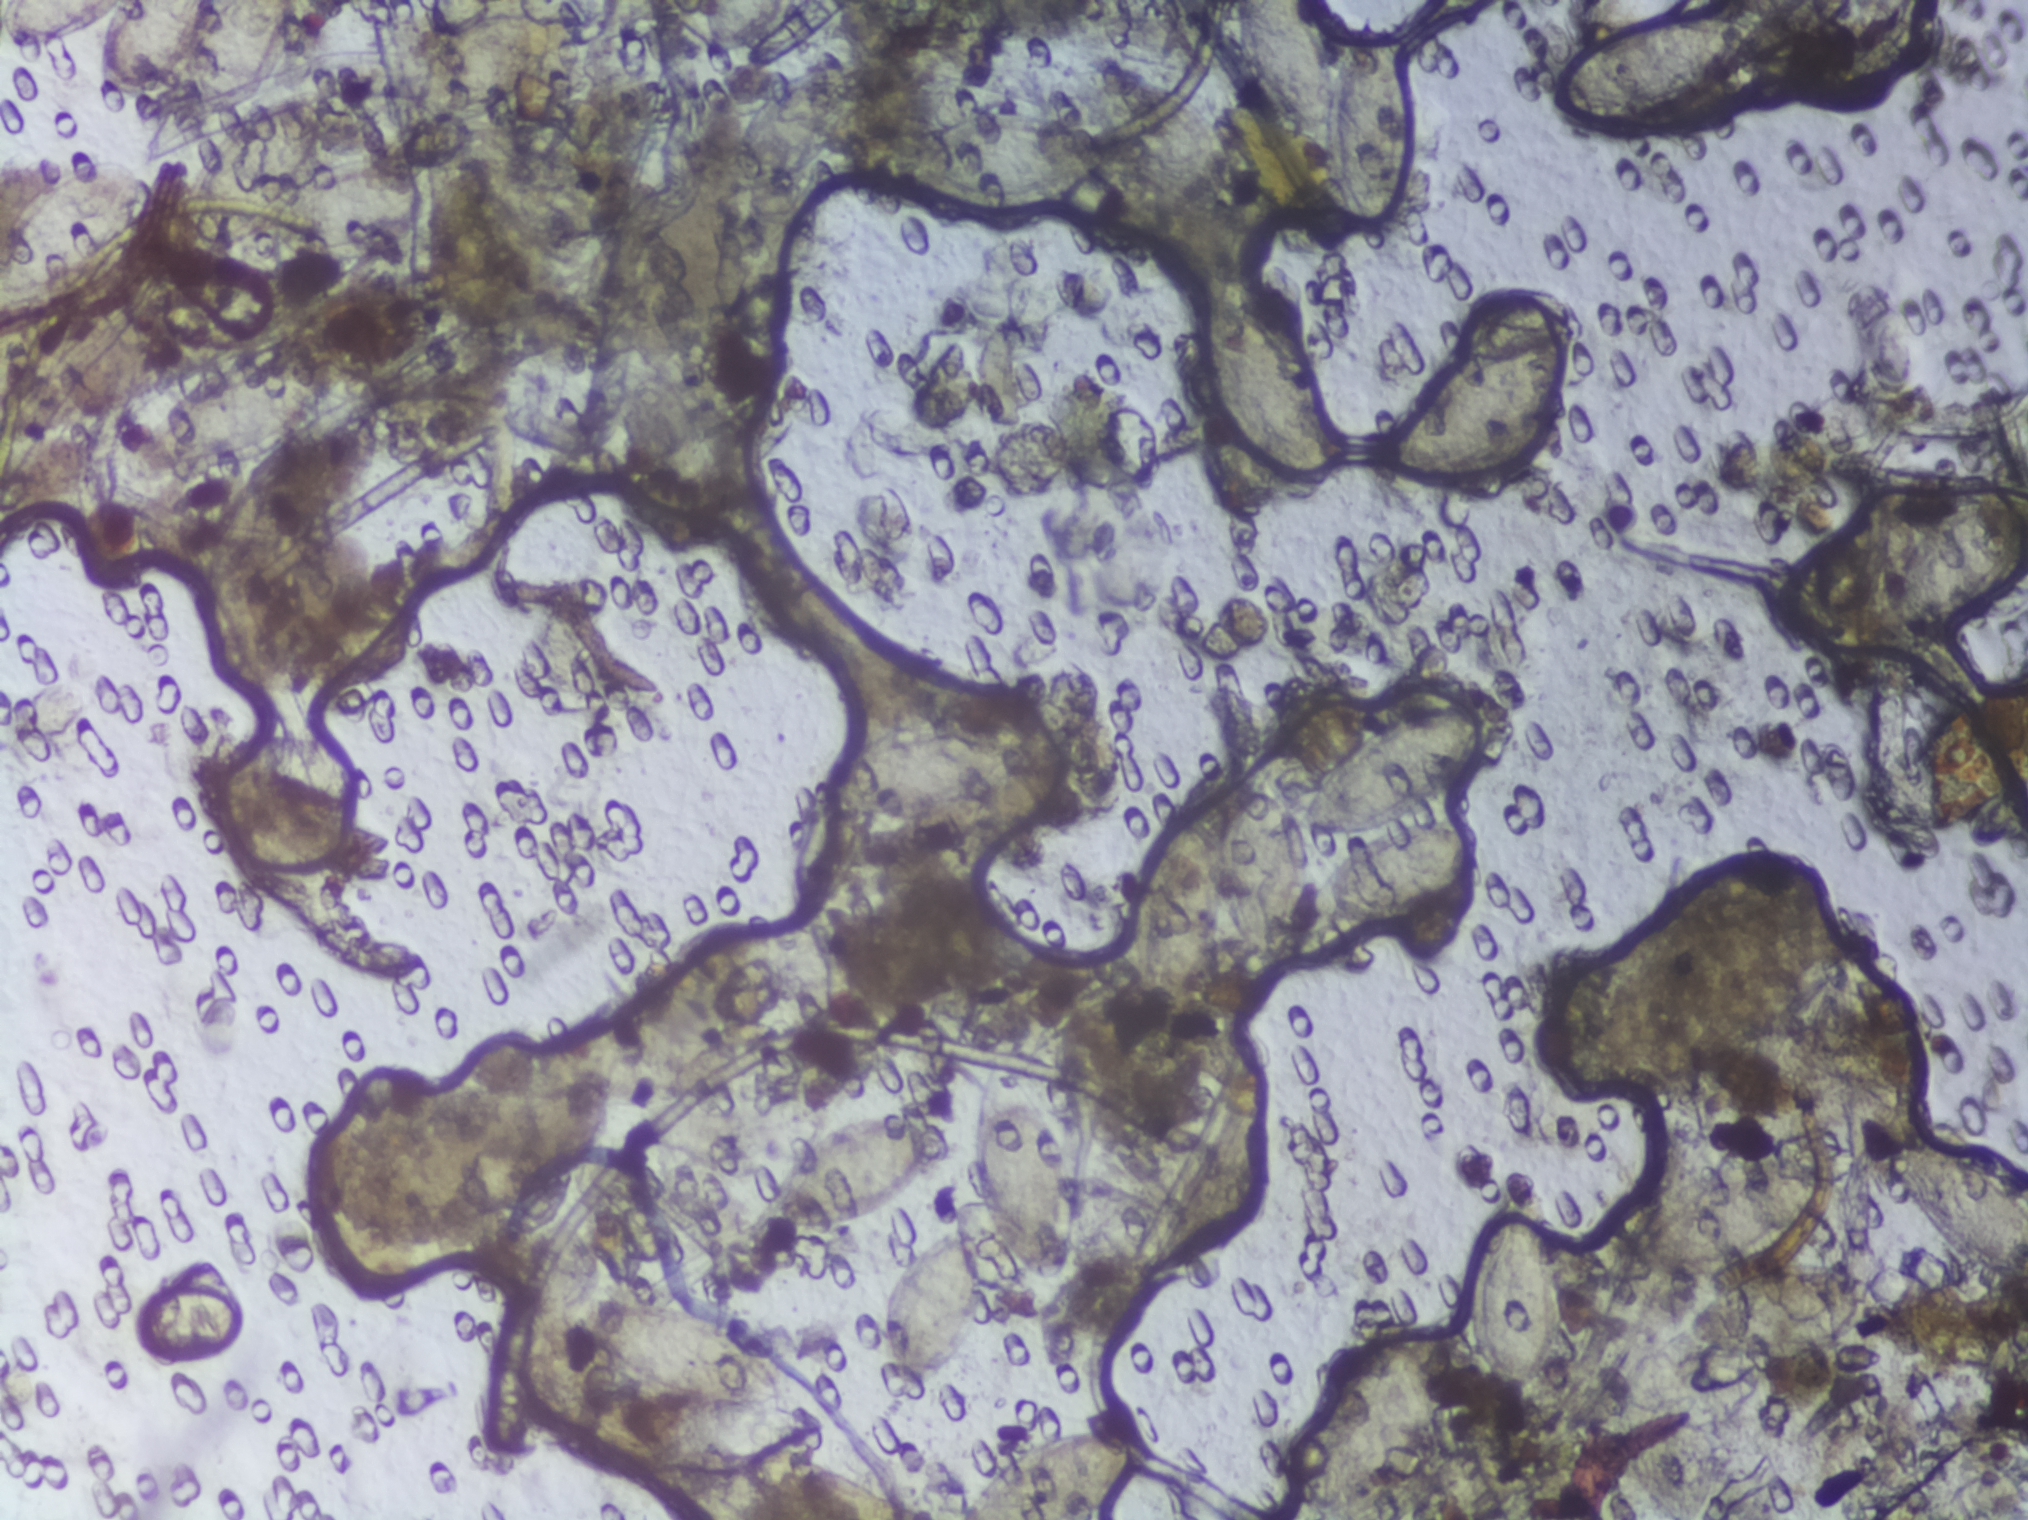
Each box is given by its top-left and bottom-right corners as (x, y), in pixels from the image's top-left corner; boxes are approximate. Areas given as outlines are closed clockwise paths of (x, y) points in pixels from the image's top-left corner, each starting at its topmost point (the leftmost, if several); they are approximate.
Schistosoma eggs are outlined in 26 areas of this image, listed from left to right: outline (0, 0), (206, 0), (186, 47), (211, 14), (211, 0), (298, 0), (278, 63), (251, 99), (289, 83), (328, 82), (338, 109), (332, 152), (392, 145), (420, 156), (442, 187), (442, 209), (431, 223), (390, 244), (330, 263), (272, 271), (236, 264), (231, 256), (187, 263), (171, 252), (164, 228), (152, 256), (102, 296), (50, 323), (0, 329), (0, 218), (8, 194), (68, 161), (135, 159), (156, 178), (165, 224), (189, 165), (231, 117), (201, 116), (171, 102), (167, 90), (177, 63), (152, 100), (111, 100), (97, 76), (106, 10), (47, 48), (0, 46) (eggs clustered together; reaching the left and top edges of the frame); box top-left (129, 322), bottom-right (360, 475); box top-left (409, 0), bottom-right (580, 146) (reaching the top edge of the frame); box top-left (452, 1077), bottom-right (609, 1214); box top-left (580, 1302), bottom-right (781, 1413); box top-left (697, 0), bottom-right (790, 50) (reaching the top edge of the frame); box top-left (670, 923), bottom-right (874, 1012); box top-left (719, 59), bottom-right (864, 198); box top-left (774, 1118), bottom-right (936, 1228); box top-left (884, 1233), bottom-right (979, 1392); box top-left (819, 715), bottom-right (1080, 828); box top-left (972, 1055), bottom-right (1079, 1284); box top-left (953, 1428), bottom-right (1135, 1519) (reaching the bottom edge of the frame); box top-left (871, 71), bottom-right (1248, 232); box top-left (1171, 255), bottom-right (1340, 540); outline (1442, 697), (1475, 699), (1494, 724), (1488, 760), (1464, 798), (1444, 813), (1473, 820), (1490, 838), (1488, 862), (1468, 898), (1412, 924), (1317, 924), (1300, 980), (1271, 983), (1246, 960), (1238, 997), (1210, 1036), (1185, 1046), (1153, 1032), (1134, 975), (1136, 889), (1150, 832), (1166, 802), (1201, 821), (1208, 839), (1223, 776), (1264, 777), (1280, 789), (1289, 815), (1317, 766), (1369, 716), (1397, 703) (eggs clustered together); box top-left (1225, 0), bottom-right (1430, 246) (reaching the top edge of the frame); box top-left (1301, 1317), bottom-right (1460, 1519) (reaching the bottom edge of the frame); box top-left (1380, 272), bottom-right (1581, 503); box top-left (1460, 1179), bottom-right (1564, 1398); box top-left (1545, 0), bottom-right (1789, 146) (reaching the top edge of the frame); box top-left (1613, 1342), bottom-right (1724, 1519) (reaching the bottom edge of the frame); box top-left (1617, 1162), bottom-right (1867, 1360); box top-left (1779, 490), bottom-right (2027, 656) (reaching the right edge of the frame); box top-left (1872, 676), bottom-right (2027, 835) (reaching the right edge of the frame); box top-left (1890, 1141), bottom-right (2027, 1290) (reaching the right edge of the frame). About 21% of the image's pixels are marked (the marked pixels themselves, not the boxes and the outlines around them). A single outlined area may contain several eggs.
Photomicrograph of a urine filtration membrane, 4× objective.